Urine filter membrane photographed through a 4× microscope objective. The image covers about 1.5 × 1.1 mm of the membrane.
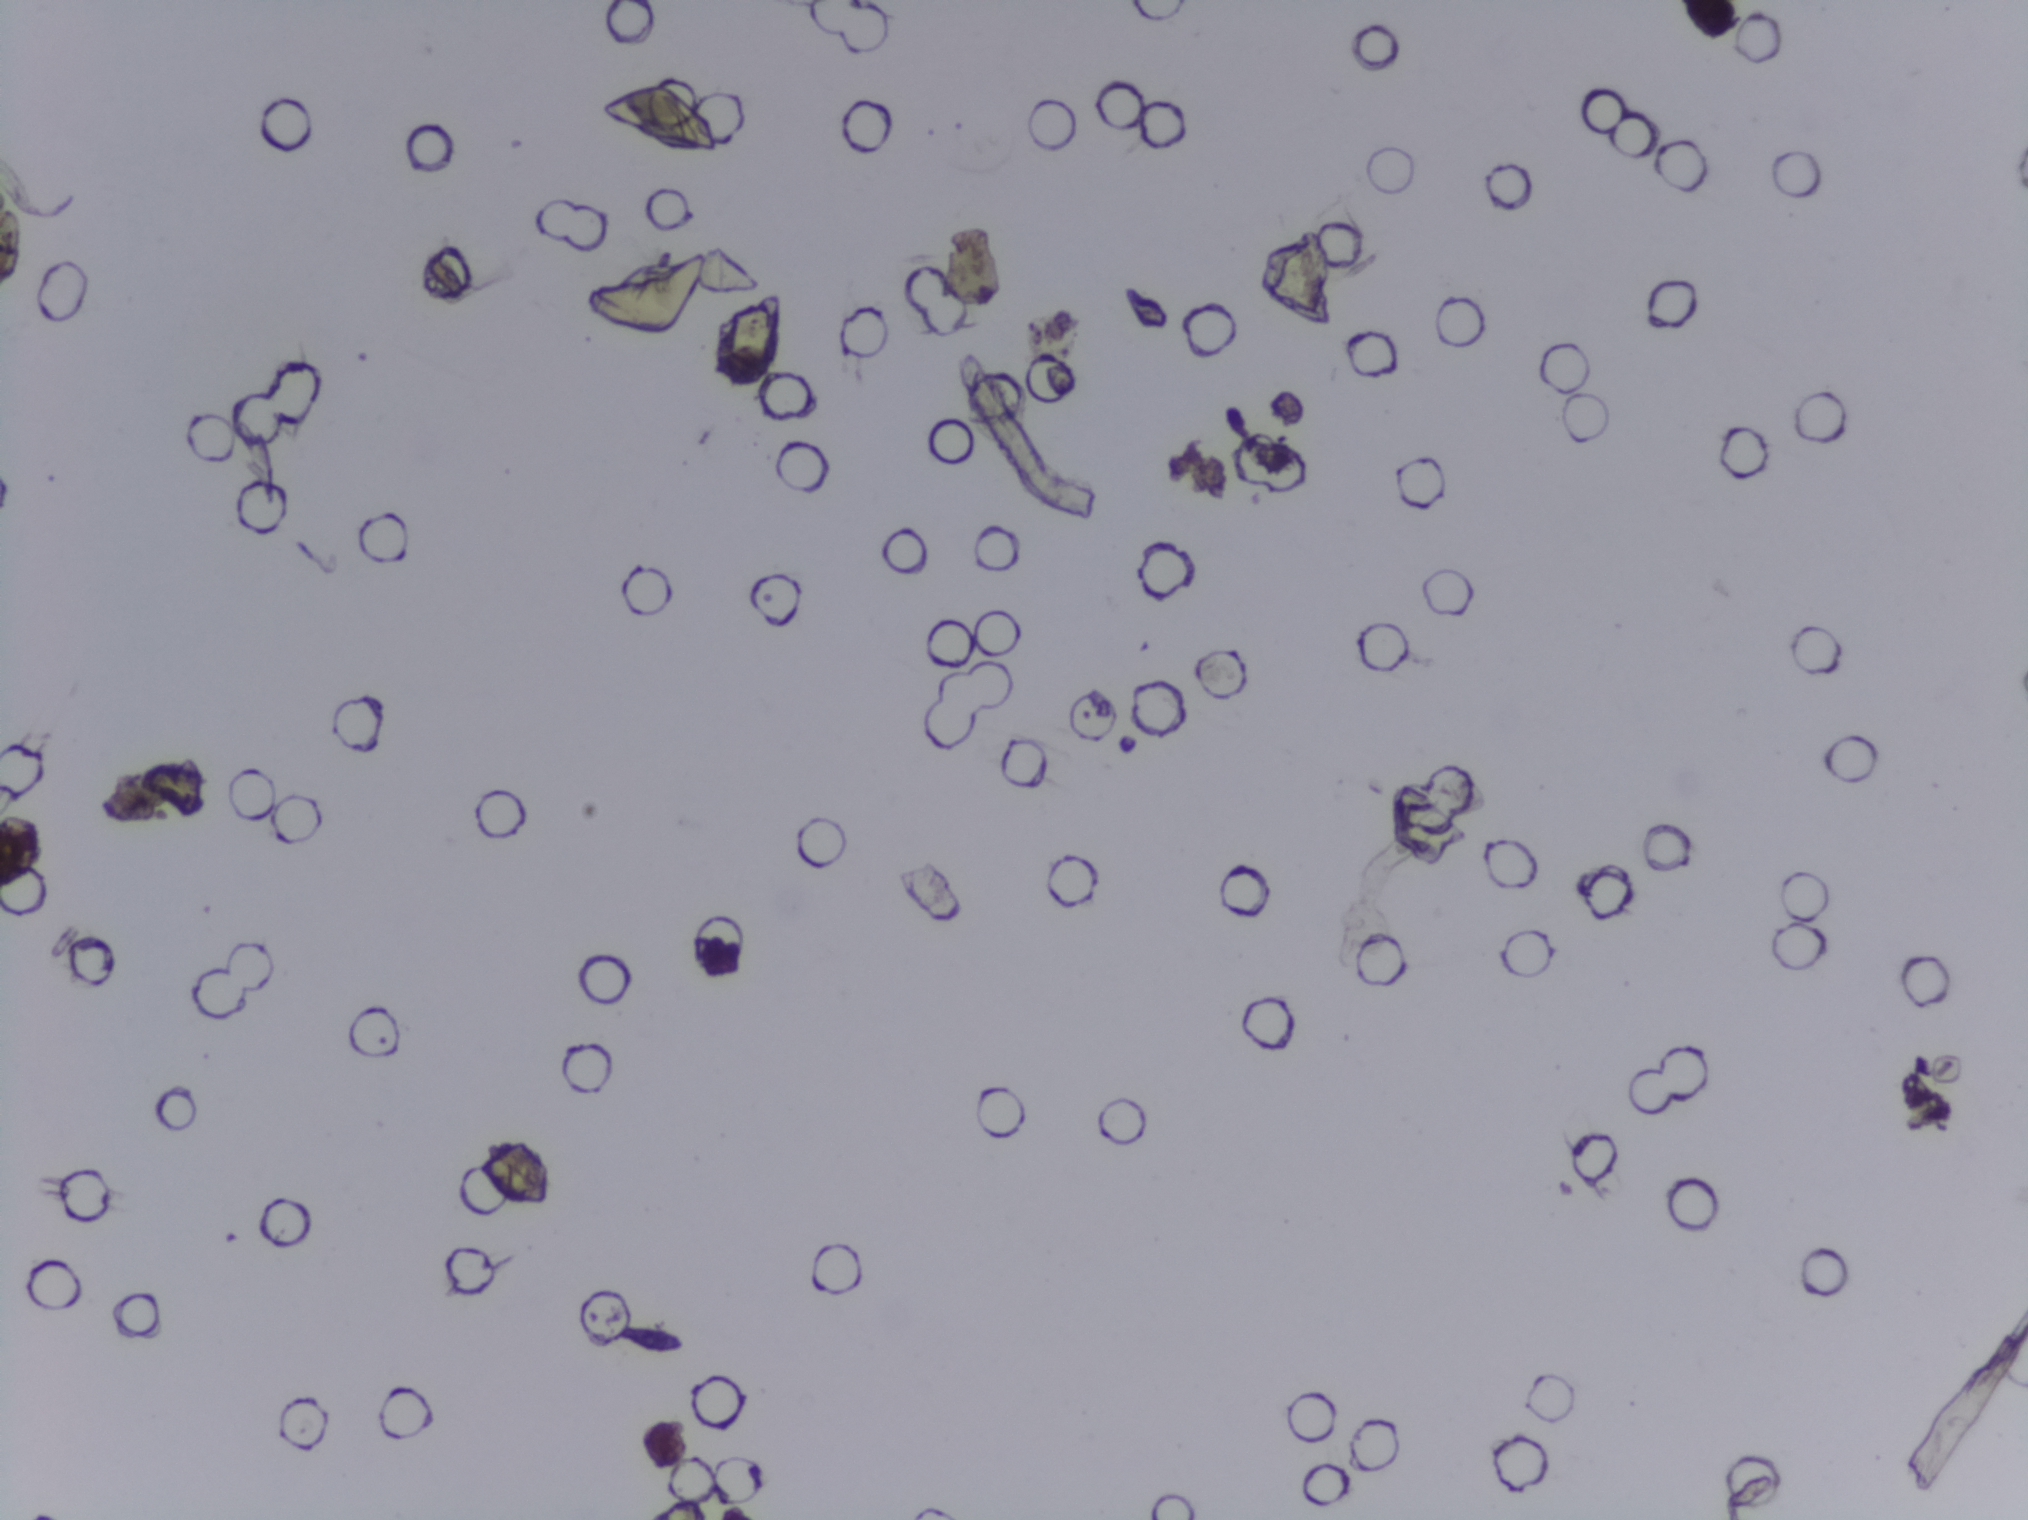
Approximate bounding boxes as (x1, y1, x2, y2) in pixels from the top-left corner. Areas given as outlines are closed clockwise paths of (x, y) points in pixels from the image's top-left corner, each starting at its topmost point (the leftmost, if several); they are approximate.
The expert annotation outlines no Schistosoma egg in this image.